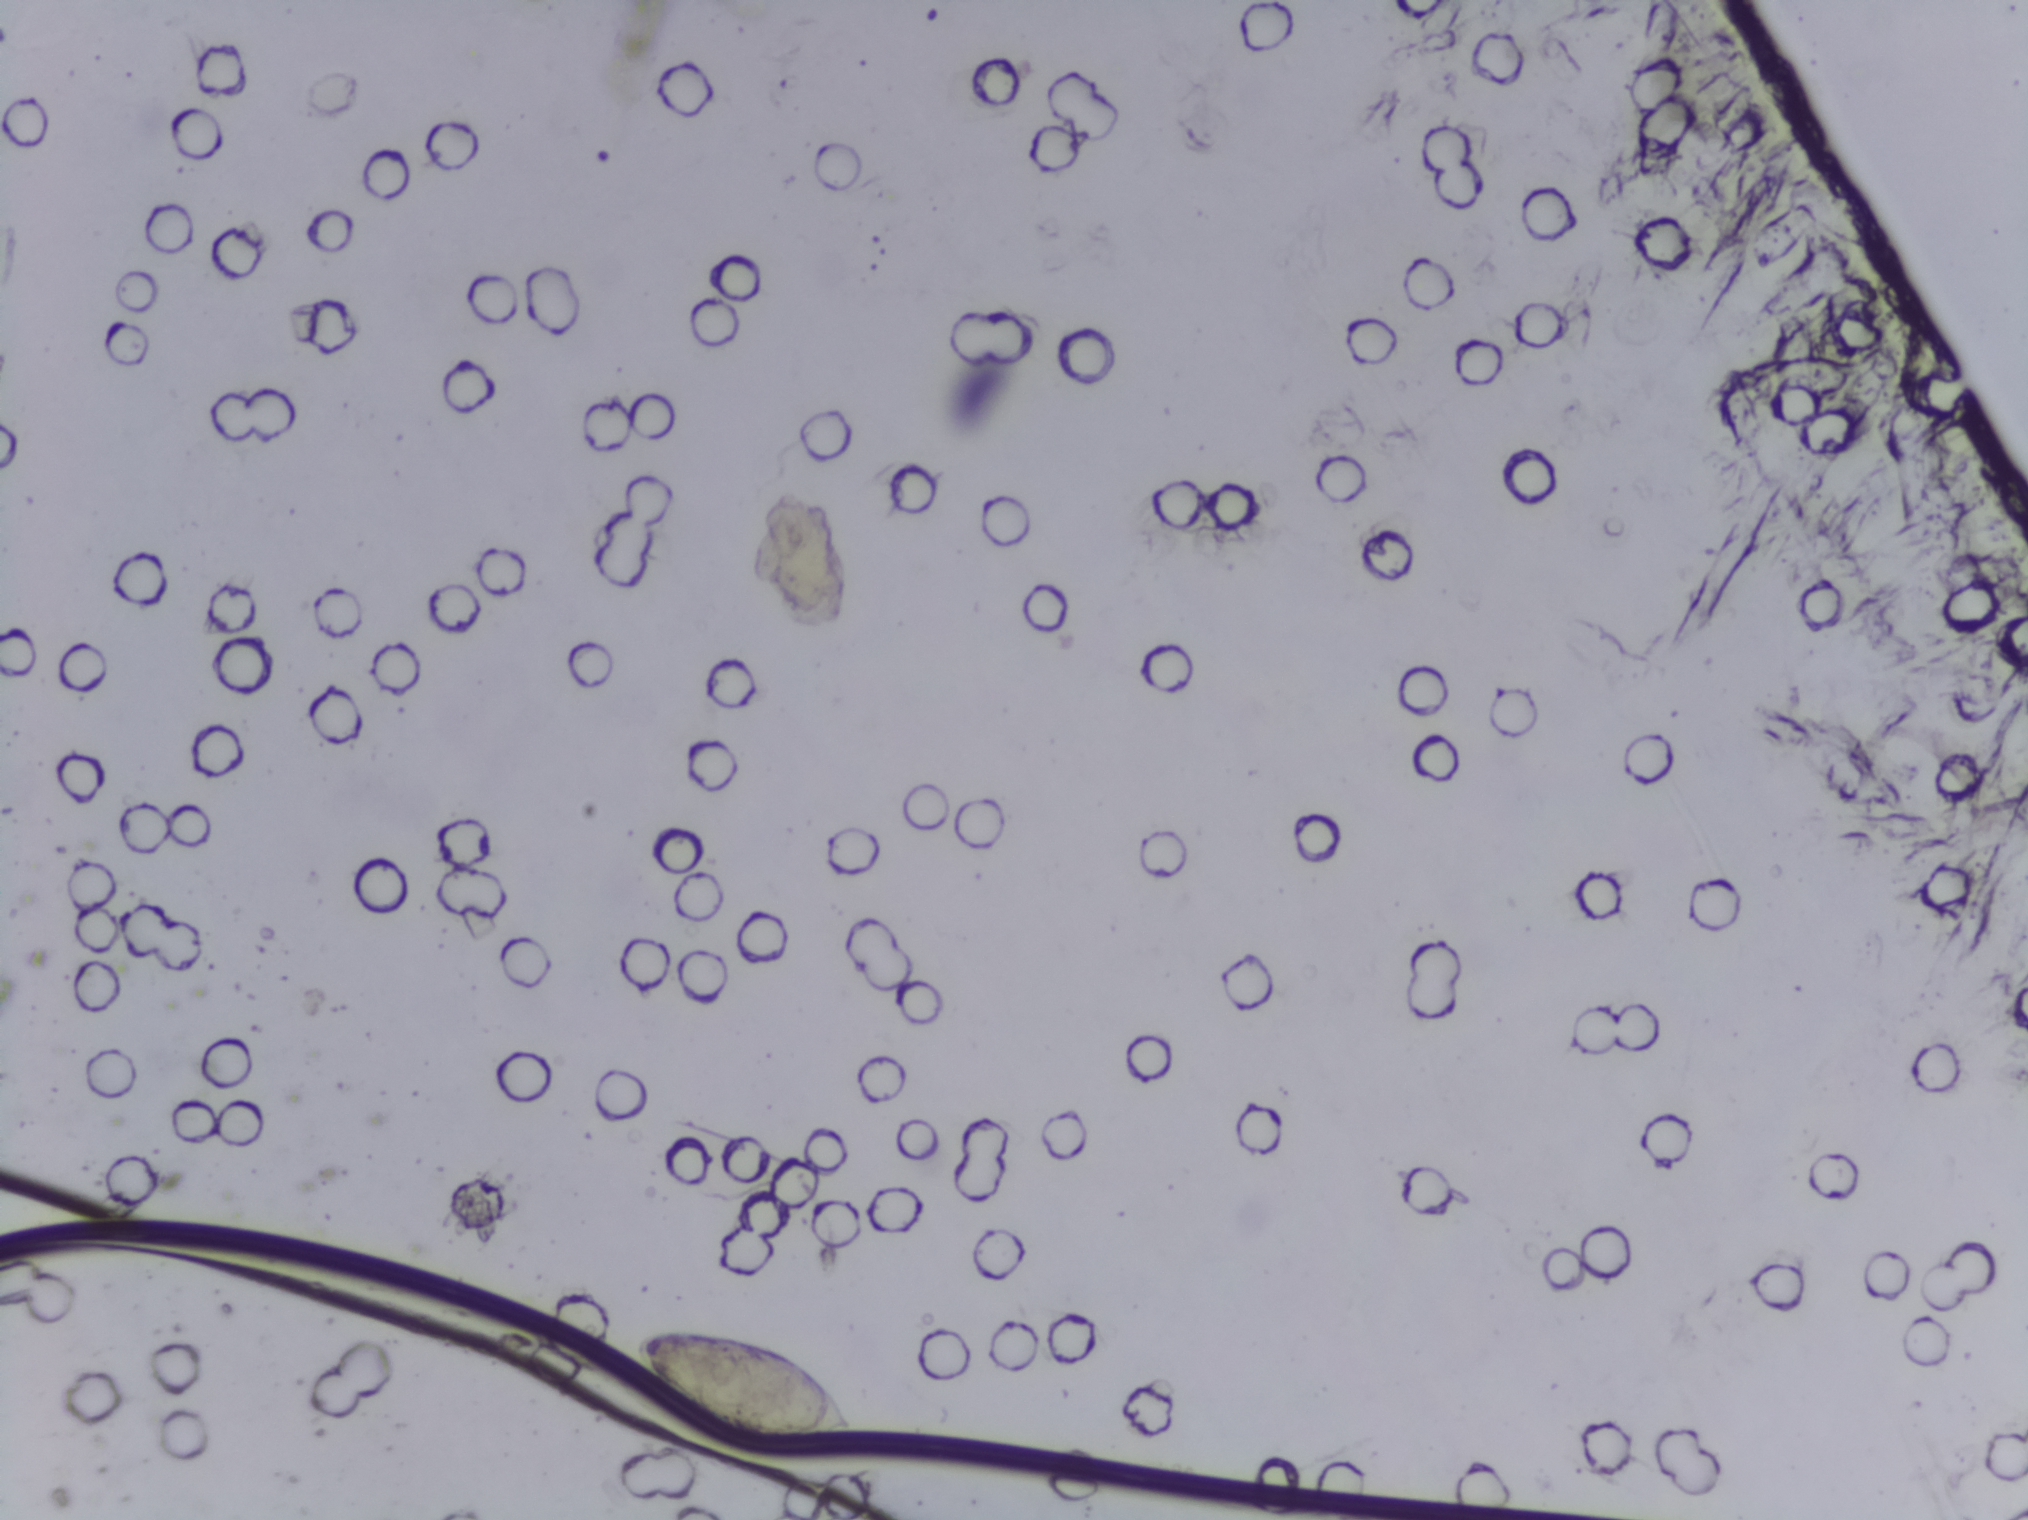
Microscope photograph (4× objective) of a membrane that a urine sample was filtered through. The field of view is about 1.5 mm × 1.1 mm.
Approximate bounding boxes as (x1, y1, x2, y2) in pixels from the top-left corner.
Areas outlined as Schistosoma eggs:
1. (619, 1321, 867, 1453)
An outlined area can hold more than one egg.